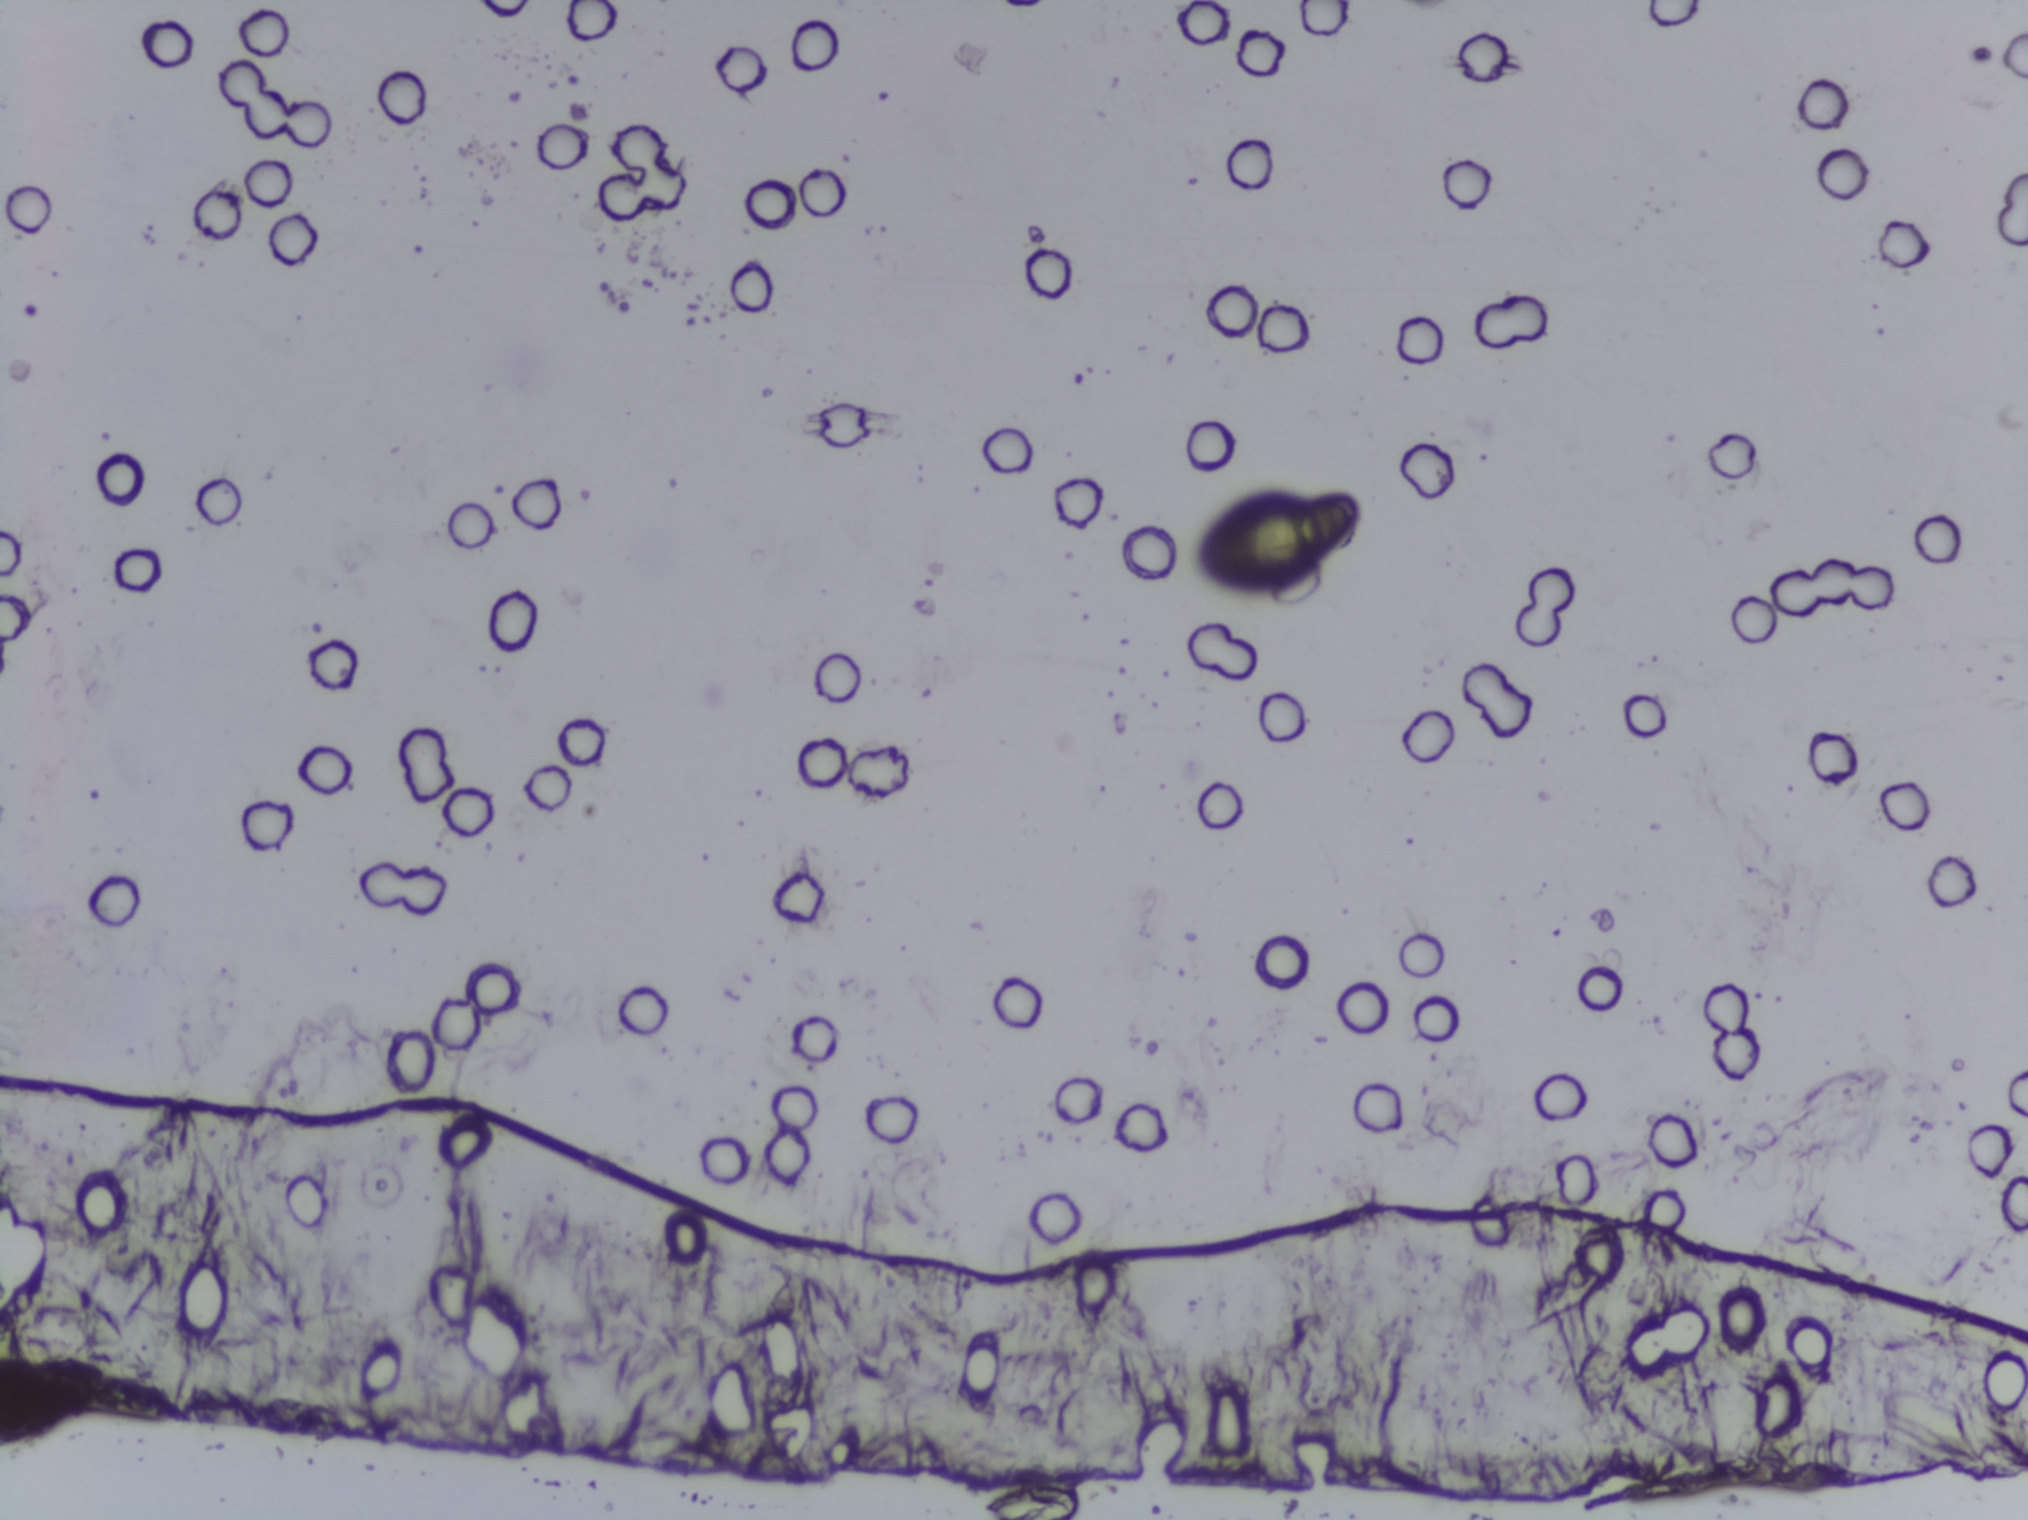
Photograph from an automated digital microscope: urine filter membrane, 4× objective. The image covers about 1.5 × 1.1 mm of the membrane.
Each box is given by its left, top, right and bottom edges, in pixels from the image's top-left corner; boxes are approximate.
Schistosoma eggs are outlined in the expert annotation at (left=1196, top=497, right=1361, bottom=578). About 0.3% of the image's pixels are marked (the marked pixels themselves, not the box around them). A single outlined area may contain several eggs.